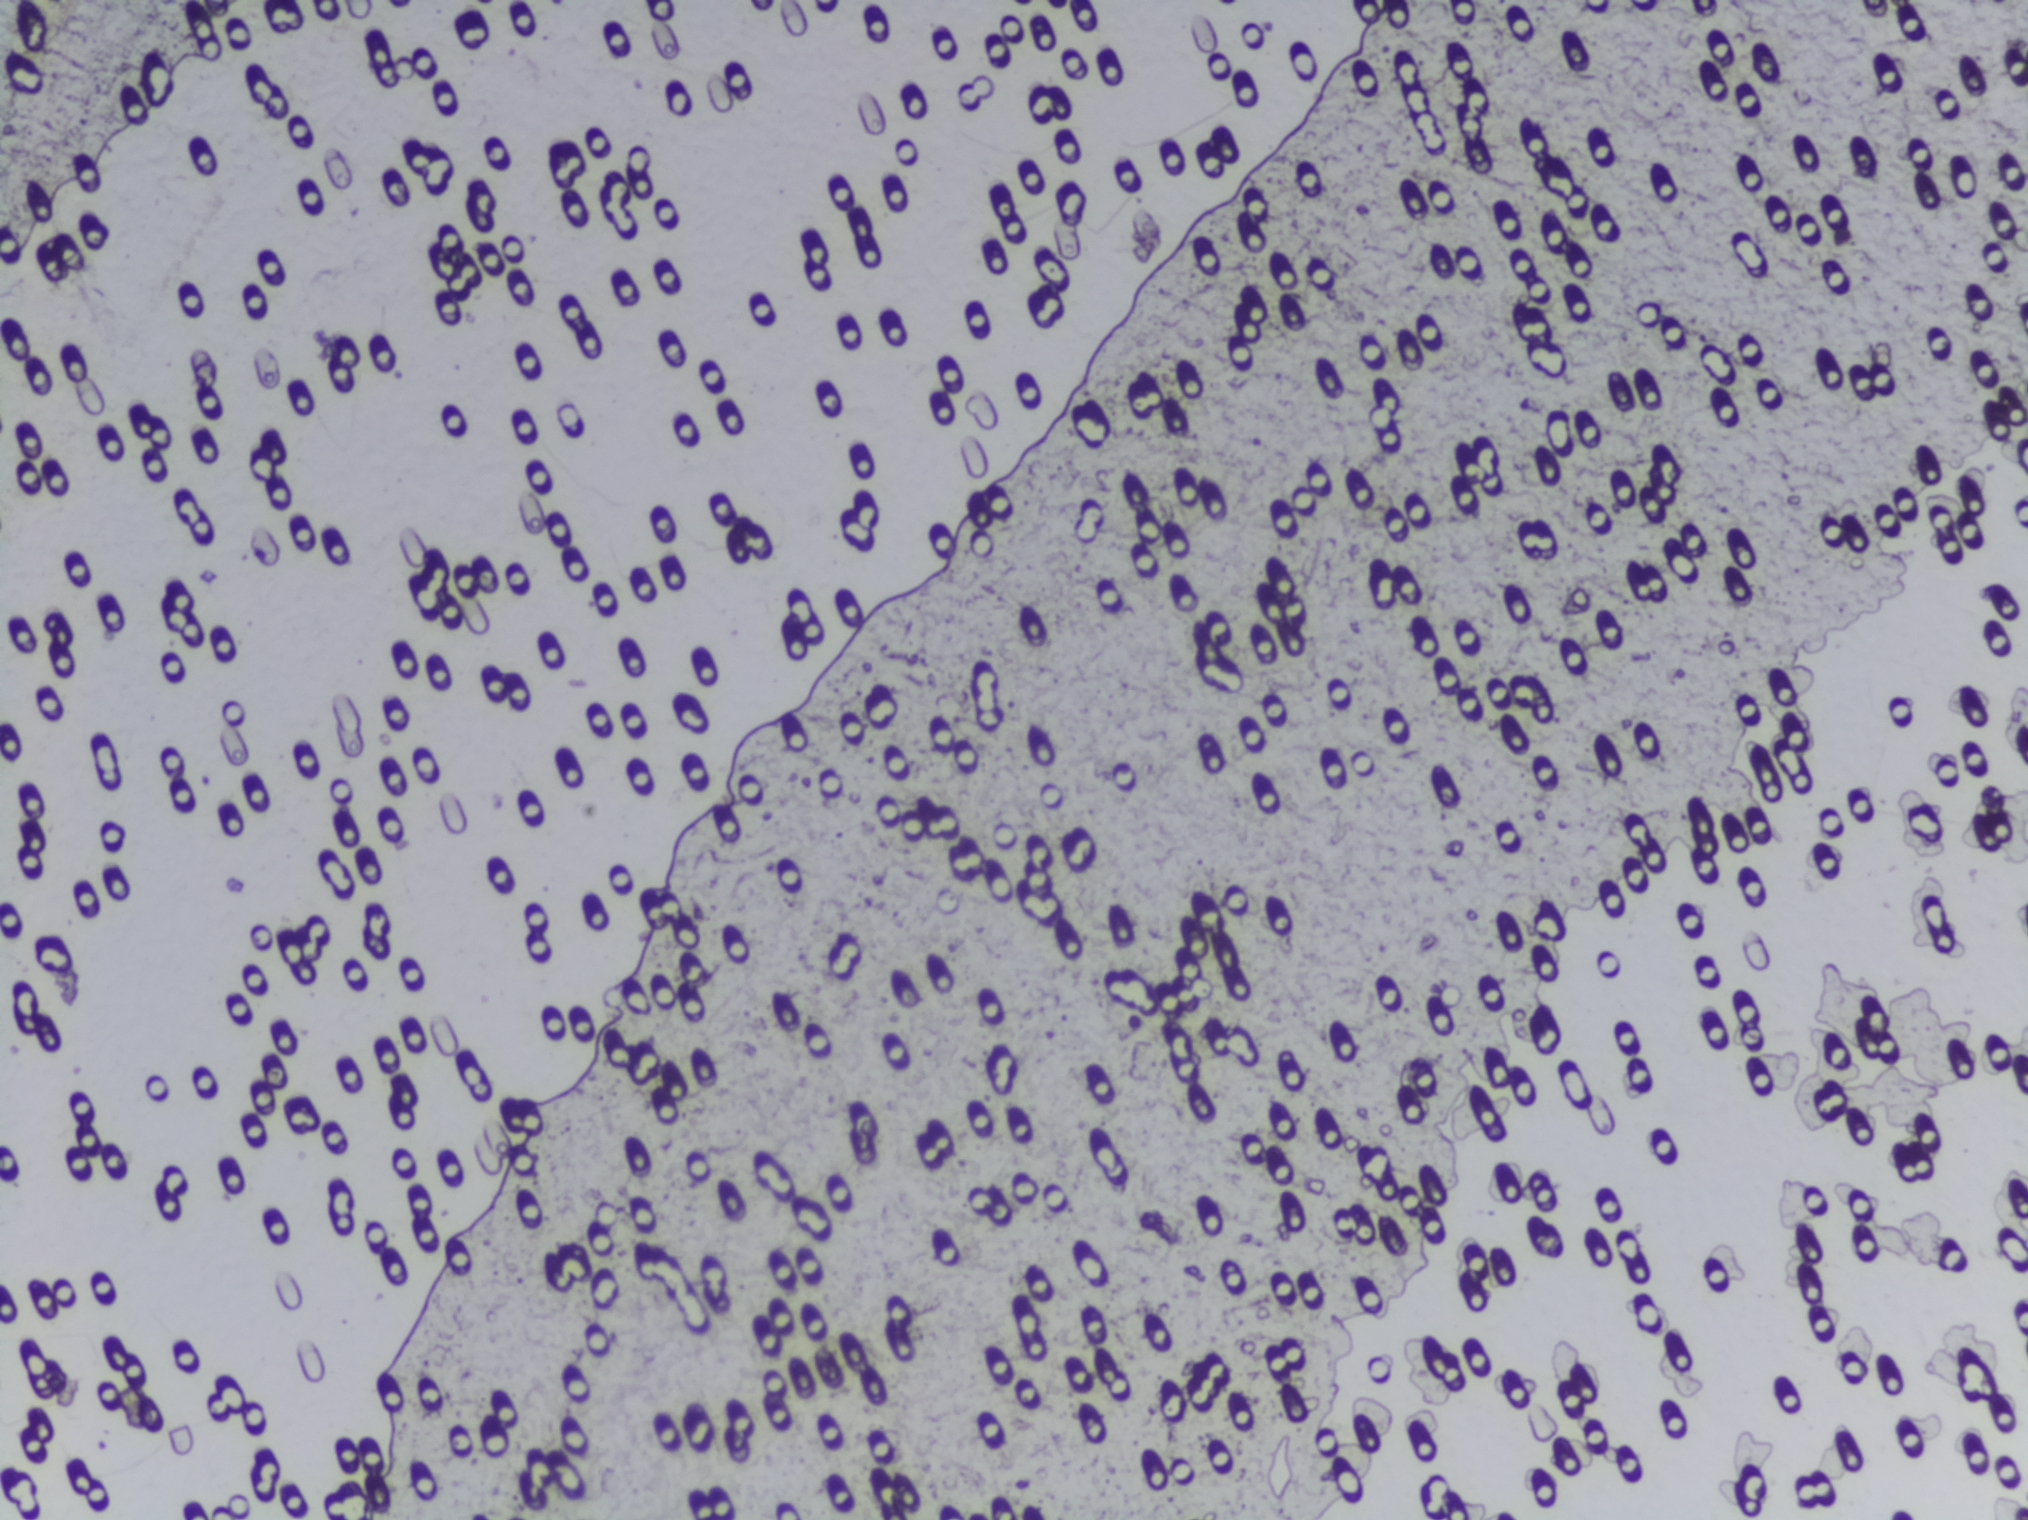
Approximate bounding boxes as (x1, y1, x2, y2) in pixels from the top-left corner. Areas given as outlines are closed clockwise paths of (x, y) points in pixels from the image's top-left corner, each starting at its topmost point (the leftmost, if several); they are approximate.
The expert annotation marks no Schistosoma egg in this field of view.
One field of view of a urine filter membrane, 4× objective, 2028 × 1520 pixels.